Photomicrograph of a urine filtration membrane, 4× objective.
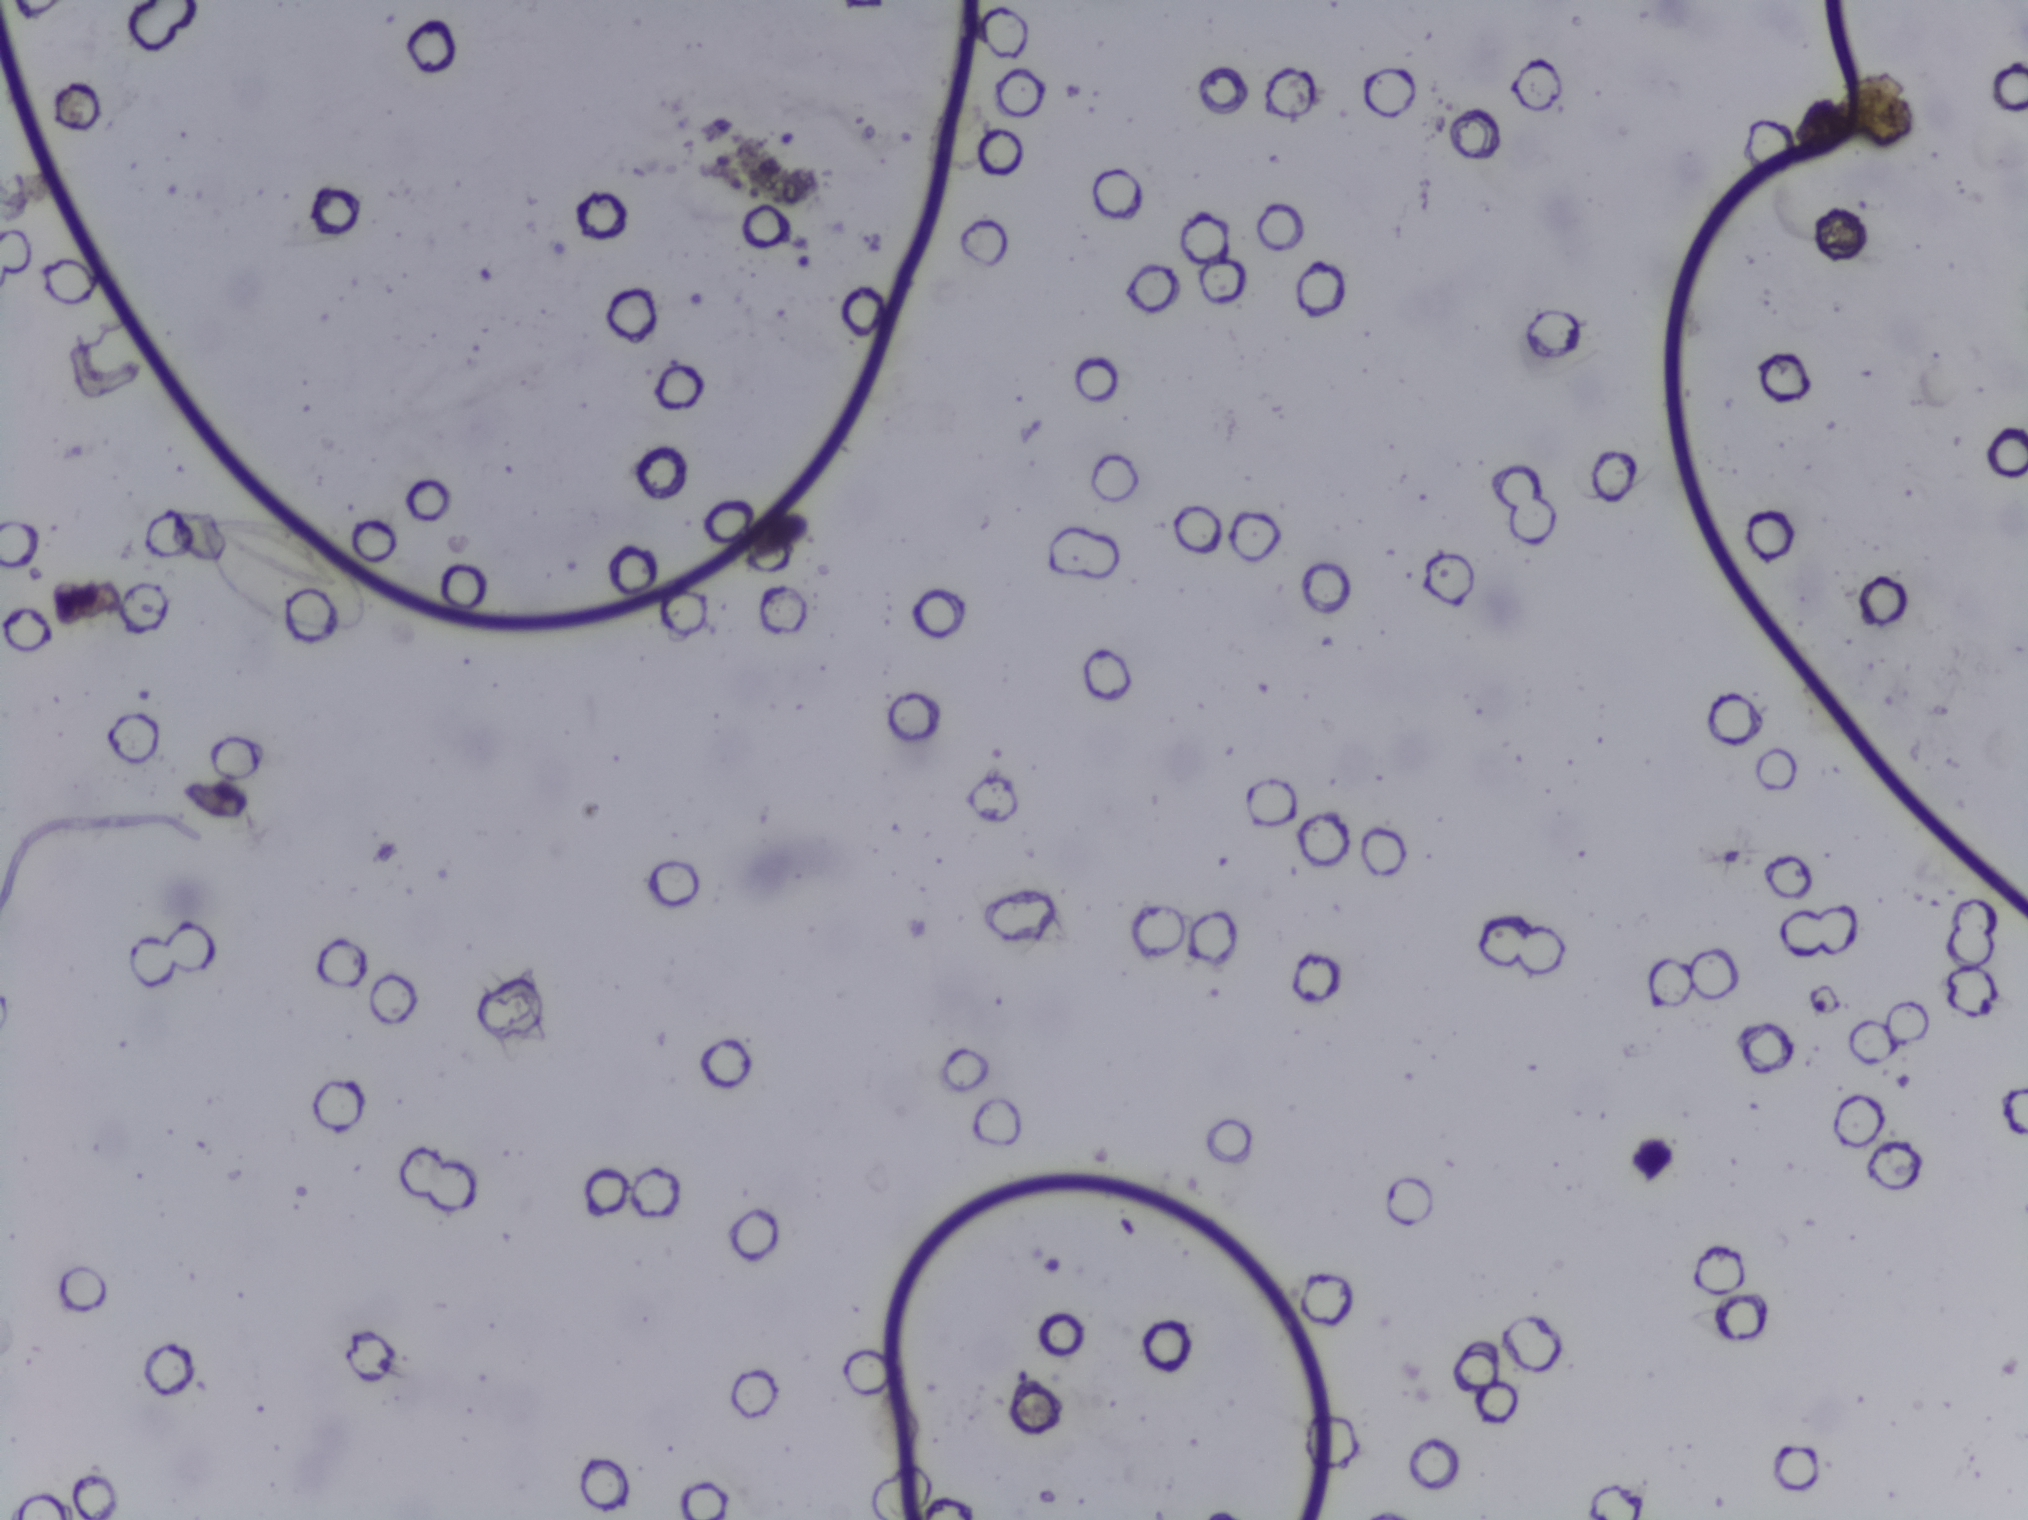
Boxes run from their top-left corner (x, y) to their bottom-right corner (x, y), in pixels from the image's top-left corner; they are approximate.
Schistosoma eggs are outlined in one area of this image: (195, 506) to (369, 634). Eggs that touch can end up inside the same outlined area.